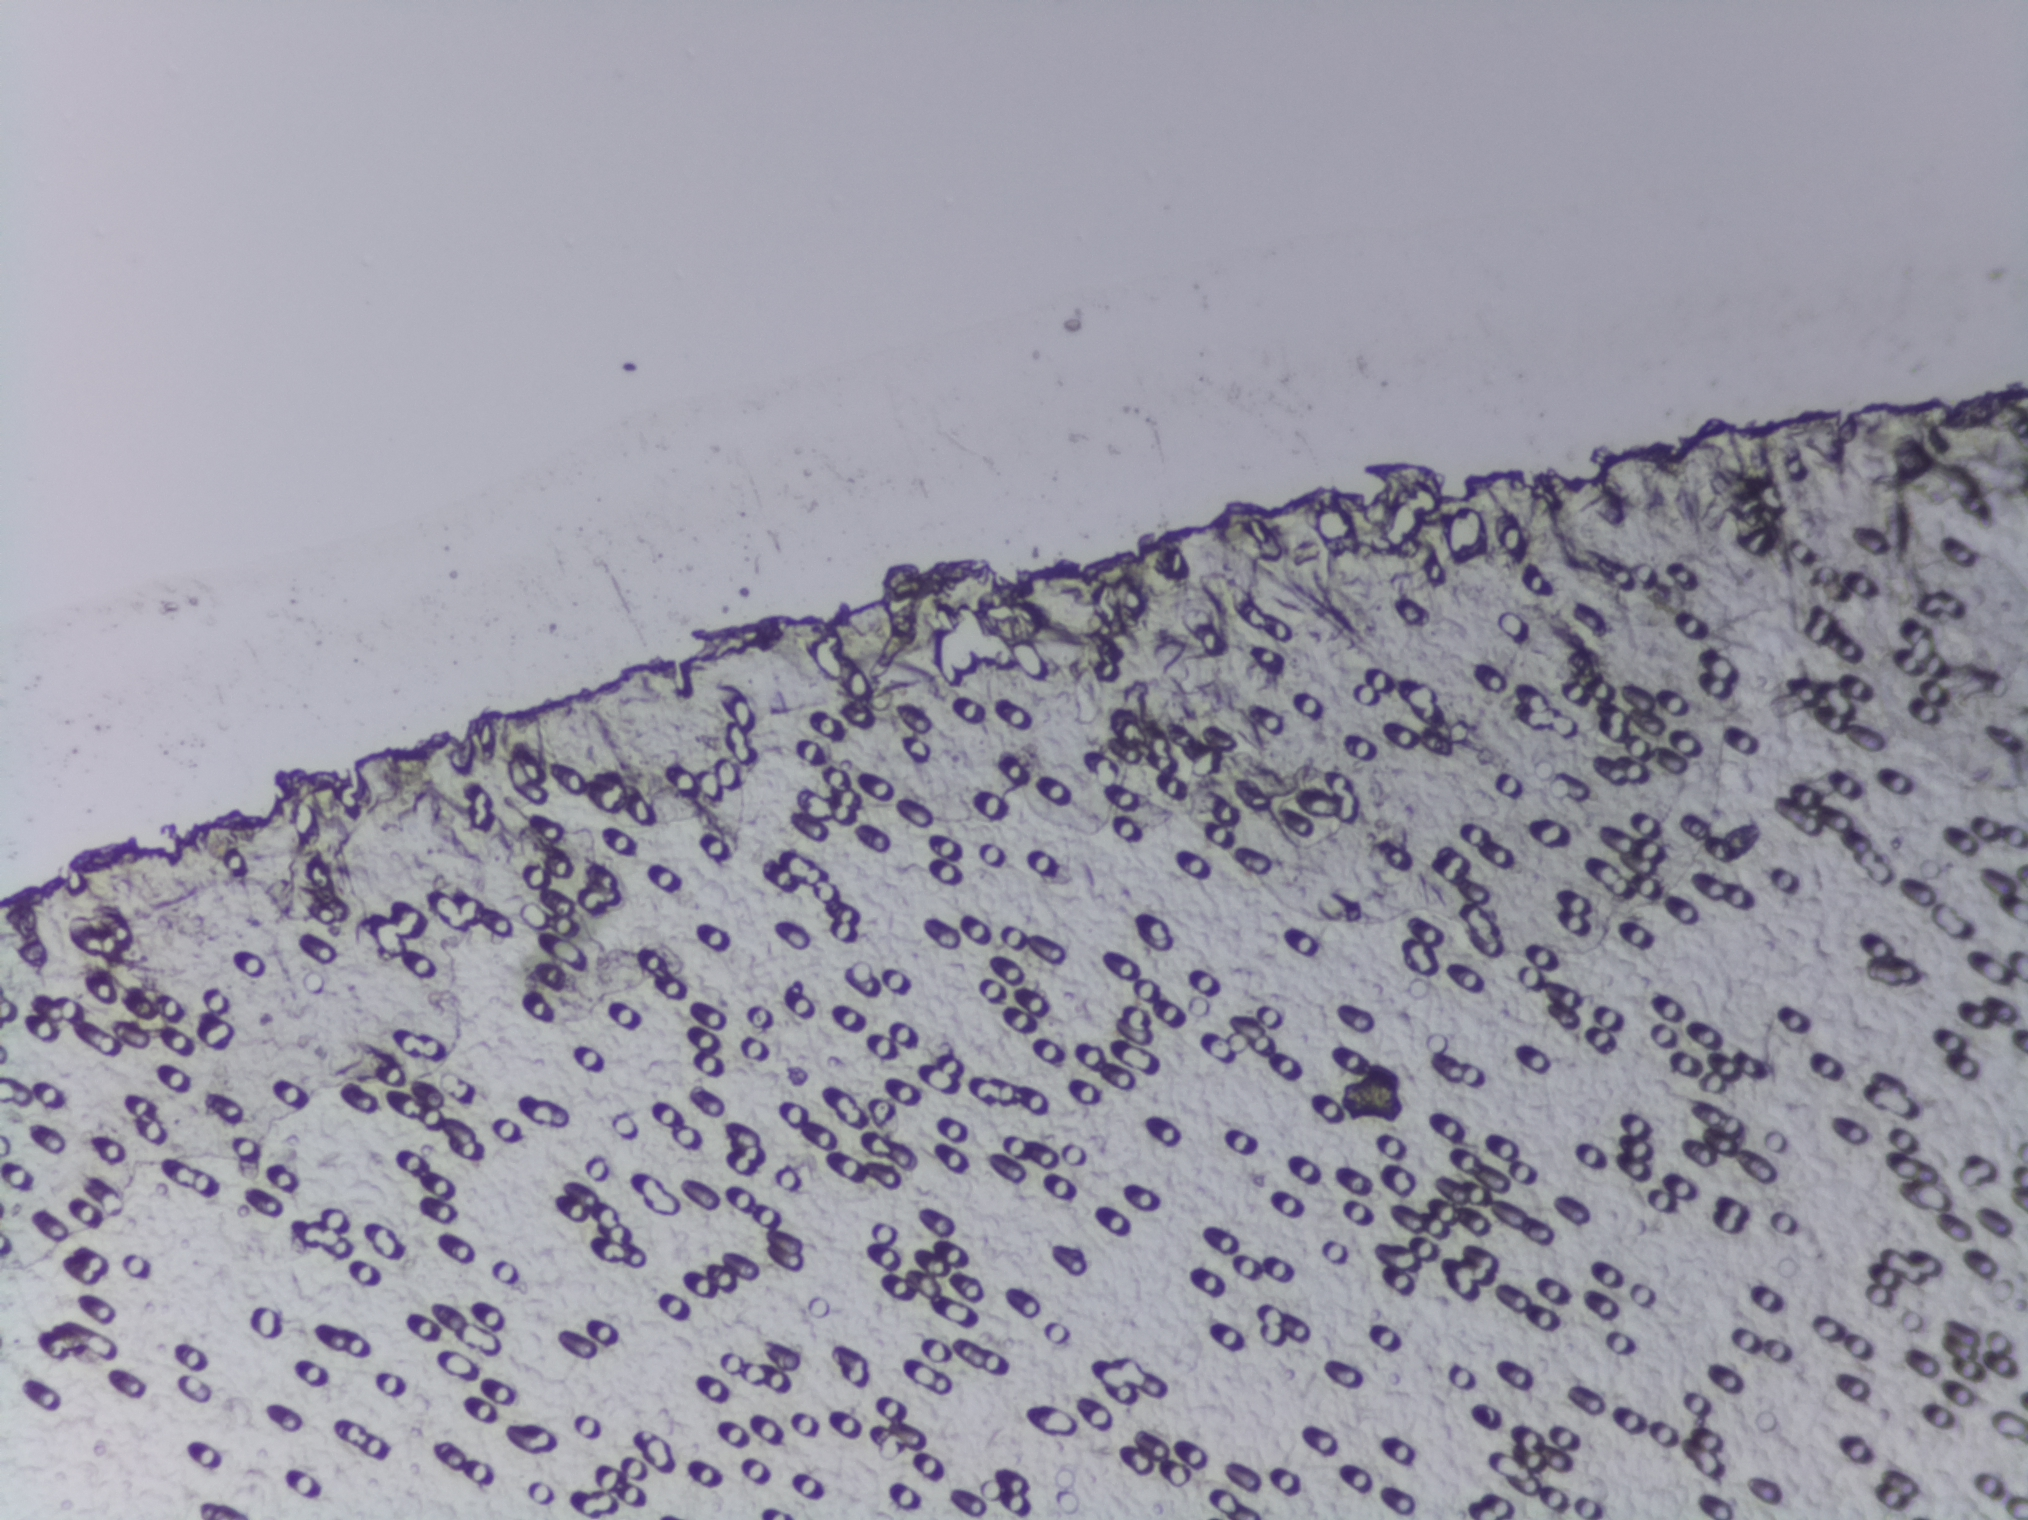
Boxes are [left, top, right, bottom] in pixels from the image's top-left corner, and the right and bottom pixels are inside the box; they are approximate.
No area of this image was outlined as a Schistosoma egg.
Photograph from an automated digital microscope: urine filter membrane, 4× objective.